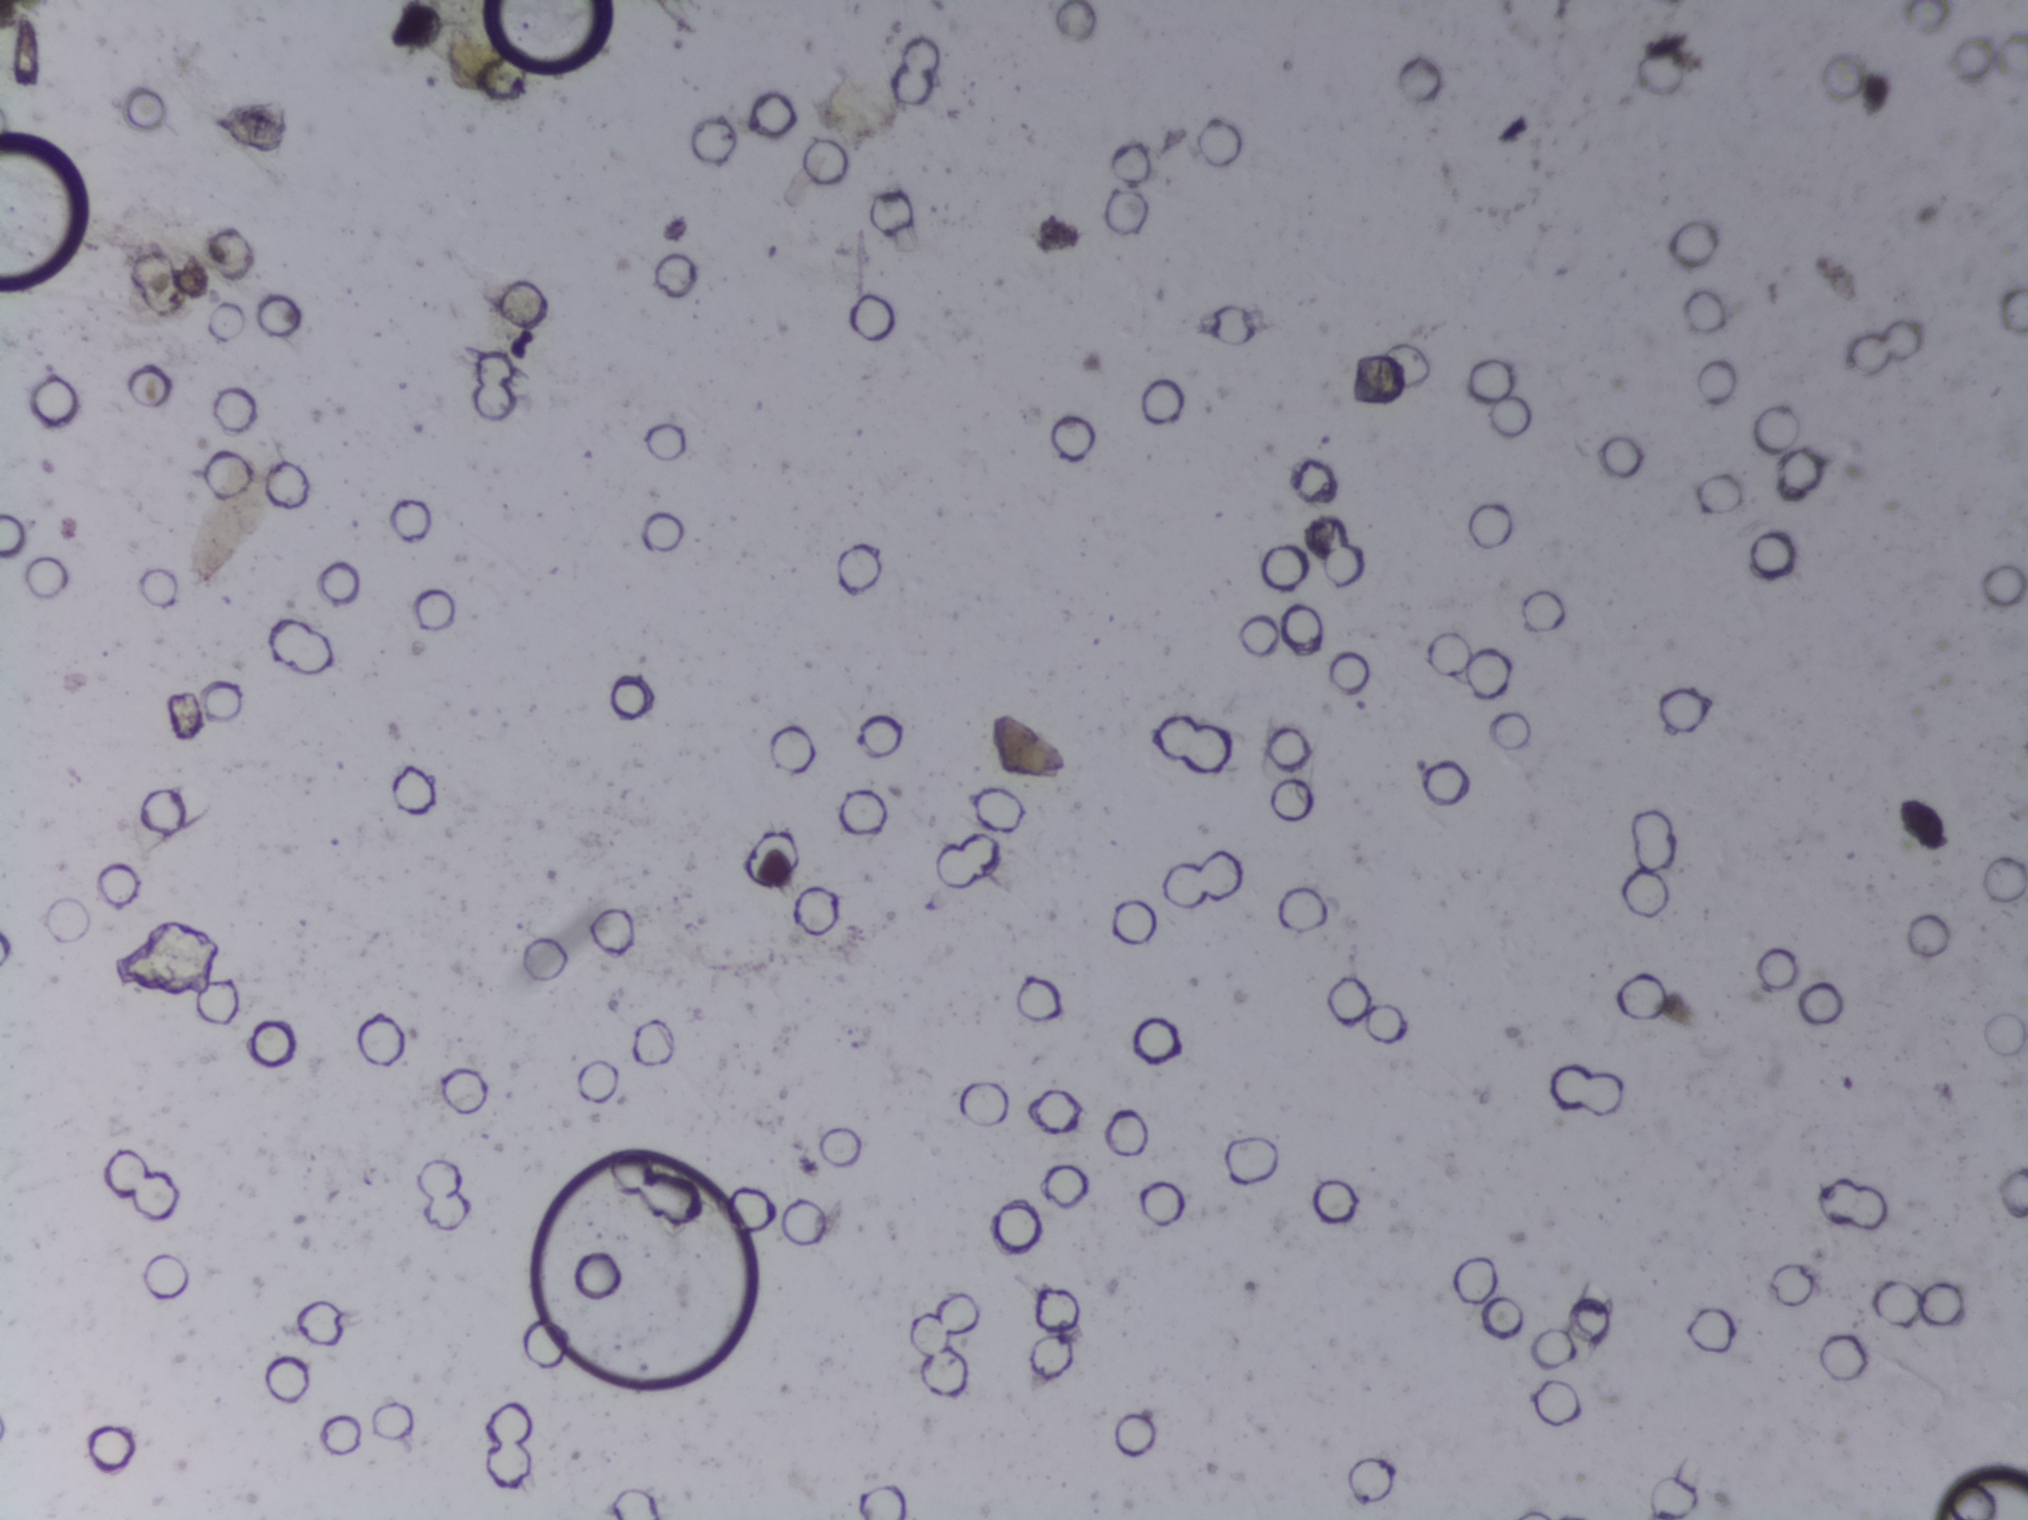
Photograph from an automated digital microscope: urine filter membrane, 4× objective.
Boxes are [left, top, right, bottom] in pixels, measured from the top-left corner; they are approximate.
Schistosoma eggs: none outlined.